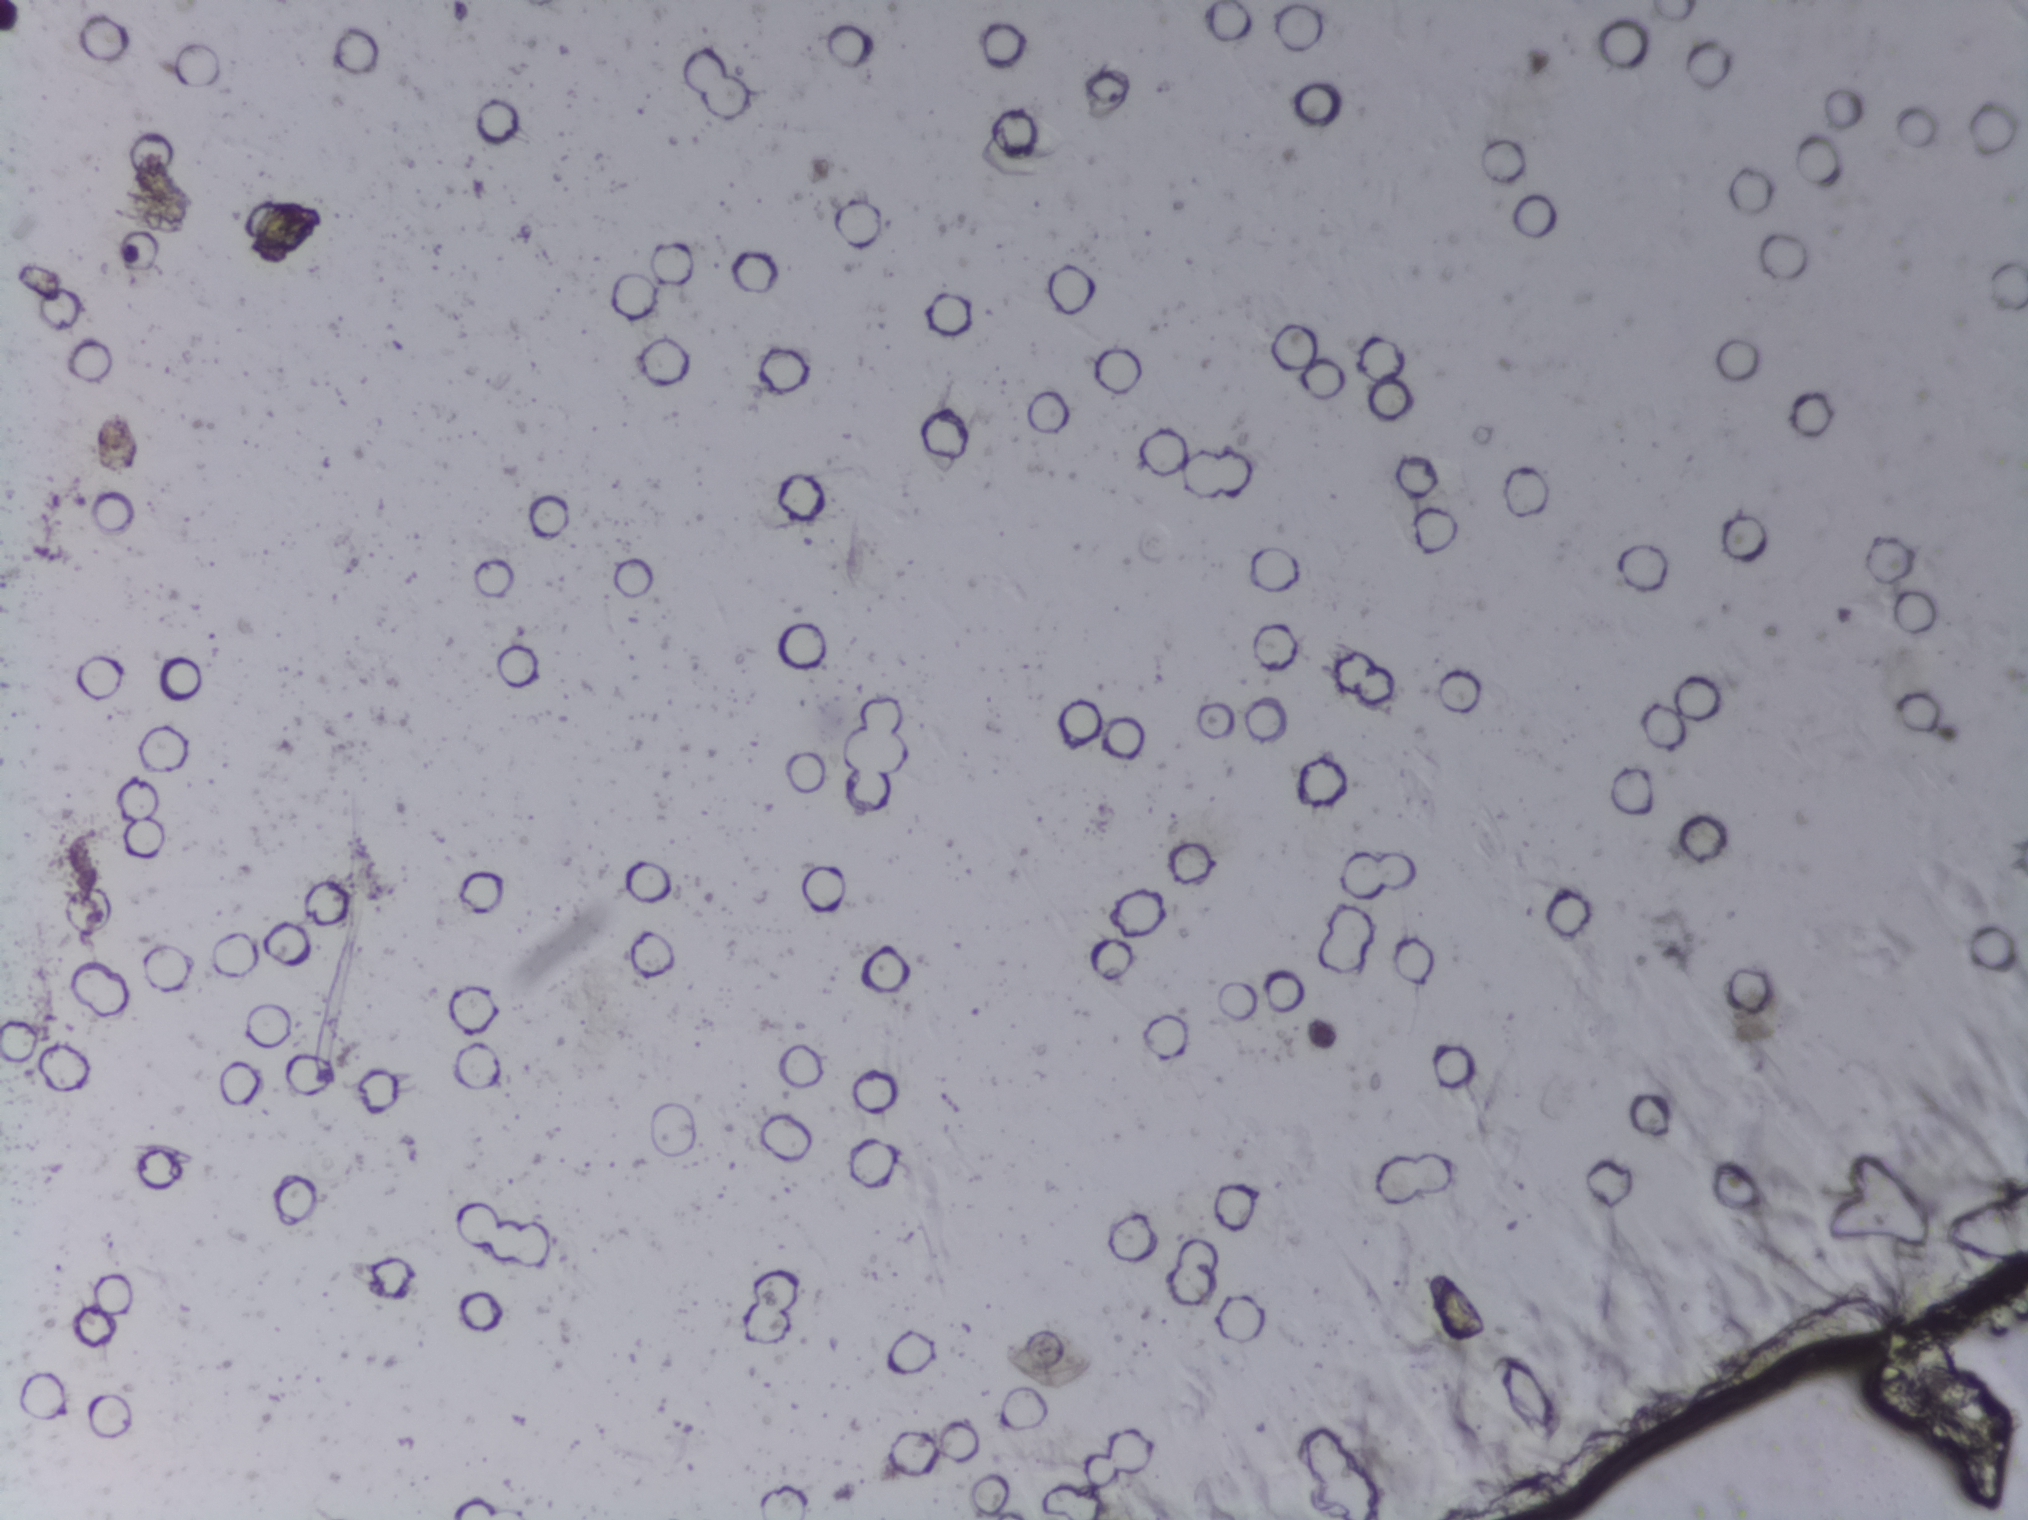
Photomicrograph of a urine filtration membrane, 4× objective.
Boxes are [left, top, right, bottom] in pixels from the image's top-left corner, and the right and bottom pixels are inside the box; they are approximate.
No Schistosoma egg is outlined in this image's expert annotation.